Photograph from an automated digital microscope: urine filter membrane, 4× objective. The field of view is about 1.5 mm × 1.1 mm.
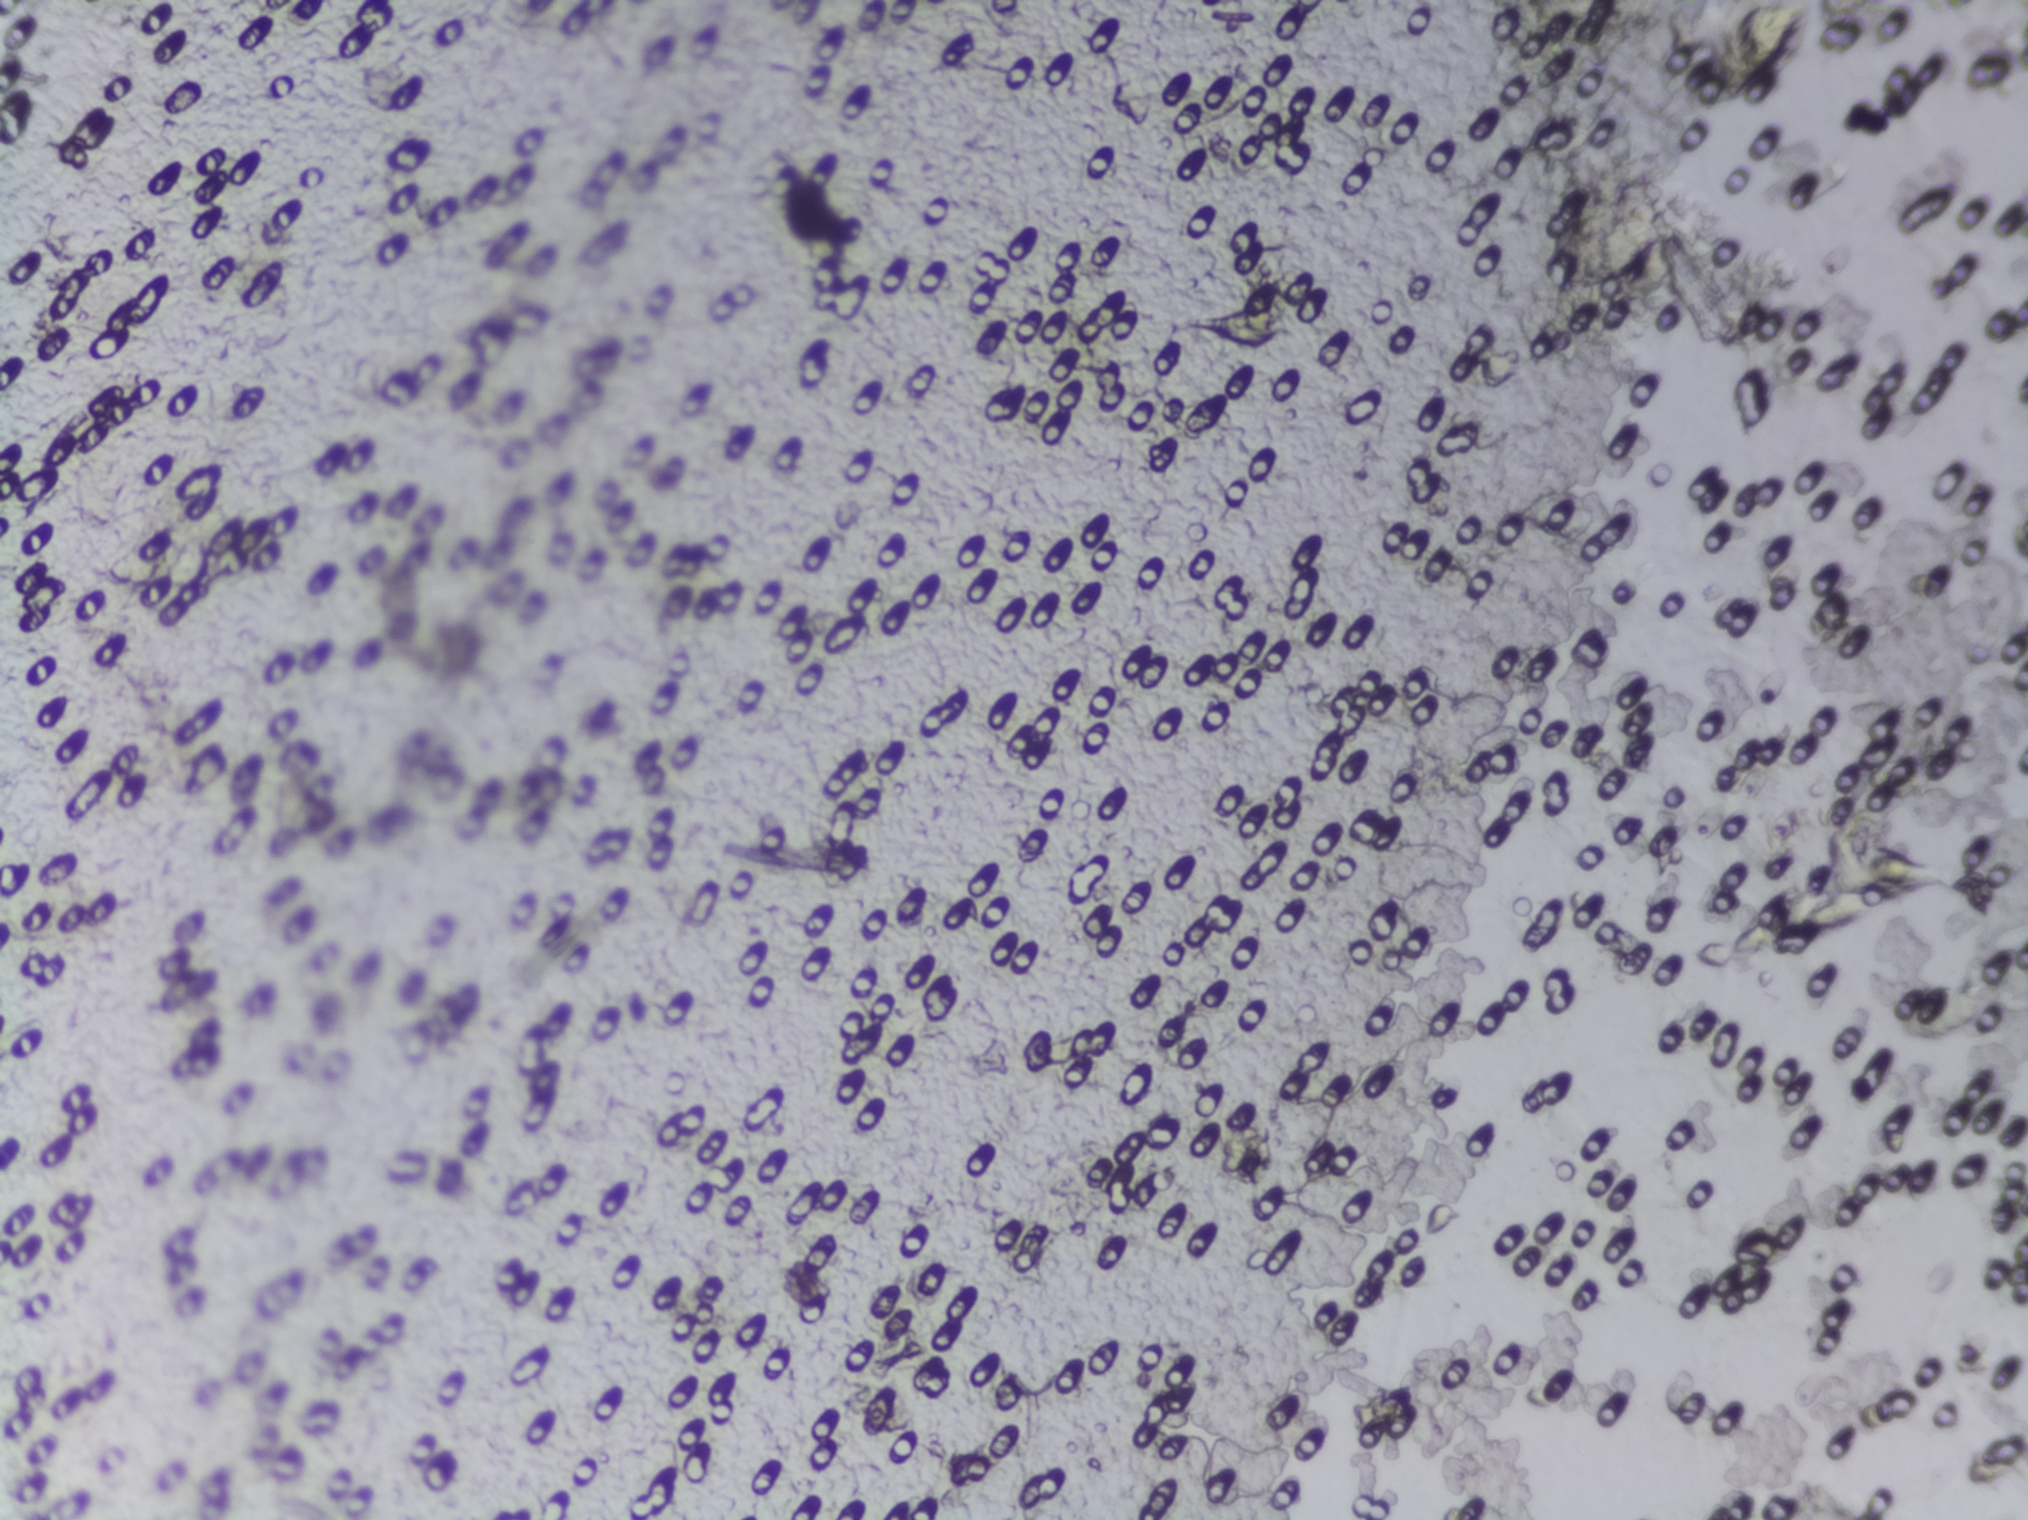
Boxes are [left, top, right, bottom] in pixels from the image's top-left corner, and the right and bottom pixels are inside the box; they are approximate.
{"schistosoma_egg_areas_xyxy_px": [[1691, 0, 1808, 103]]} Area 1 reaches the top edge of the frame.
A single outlined area may contain several eggs.